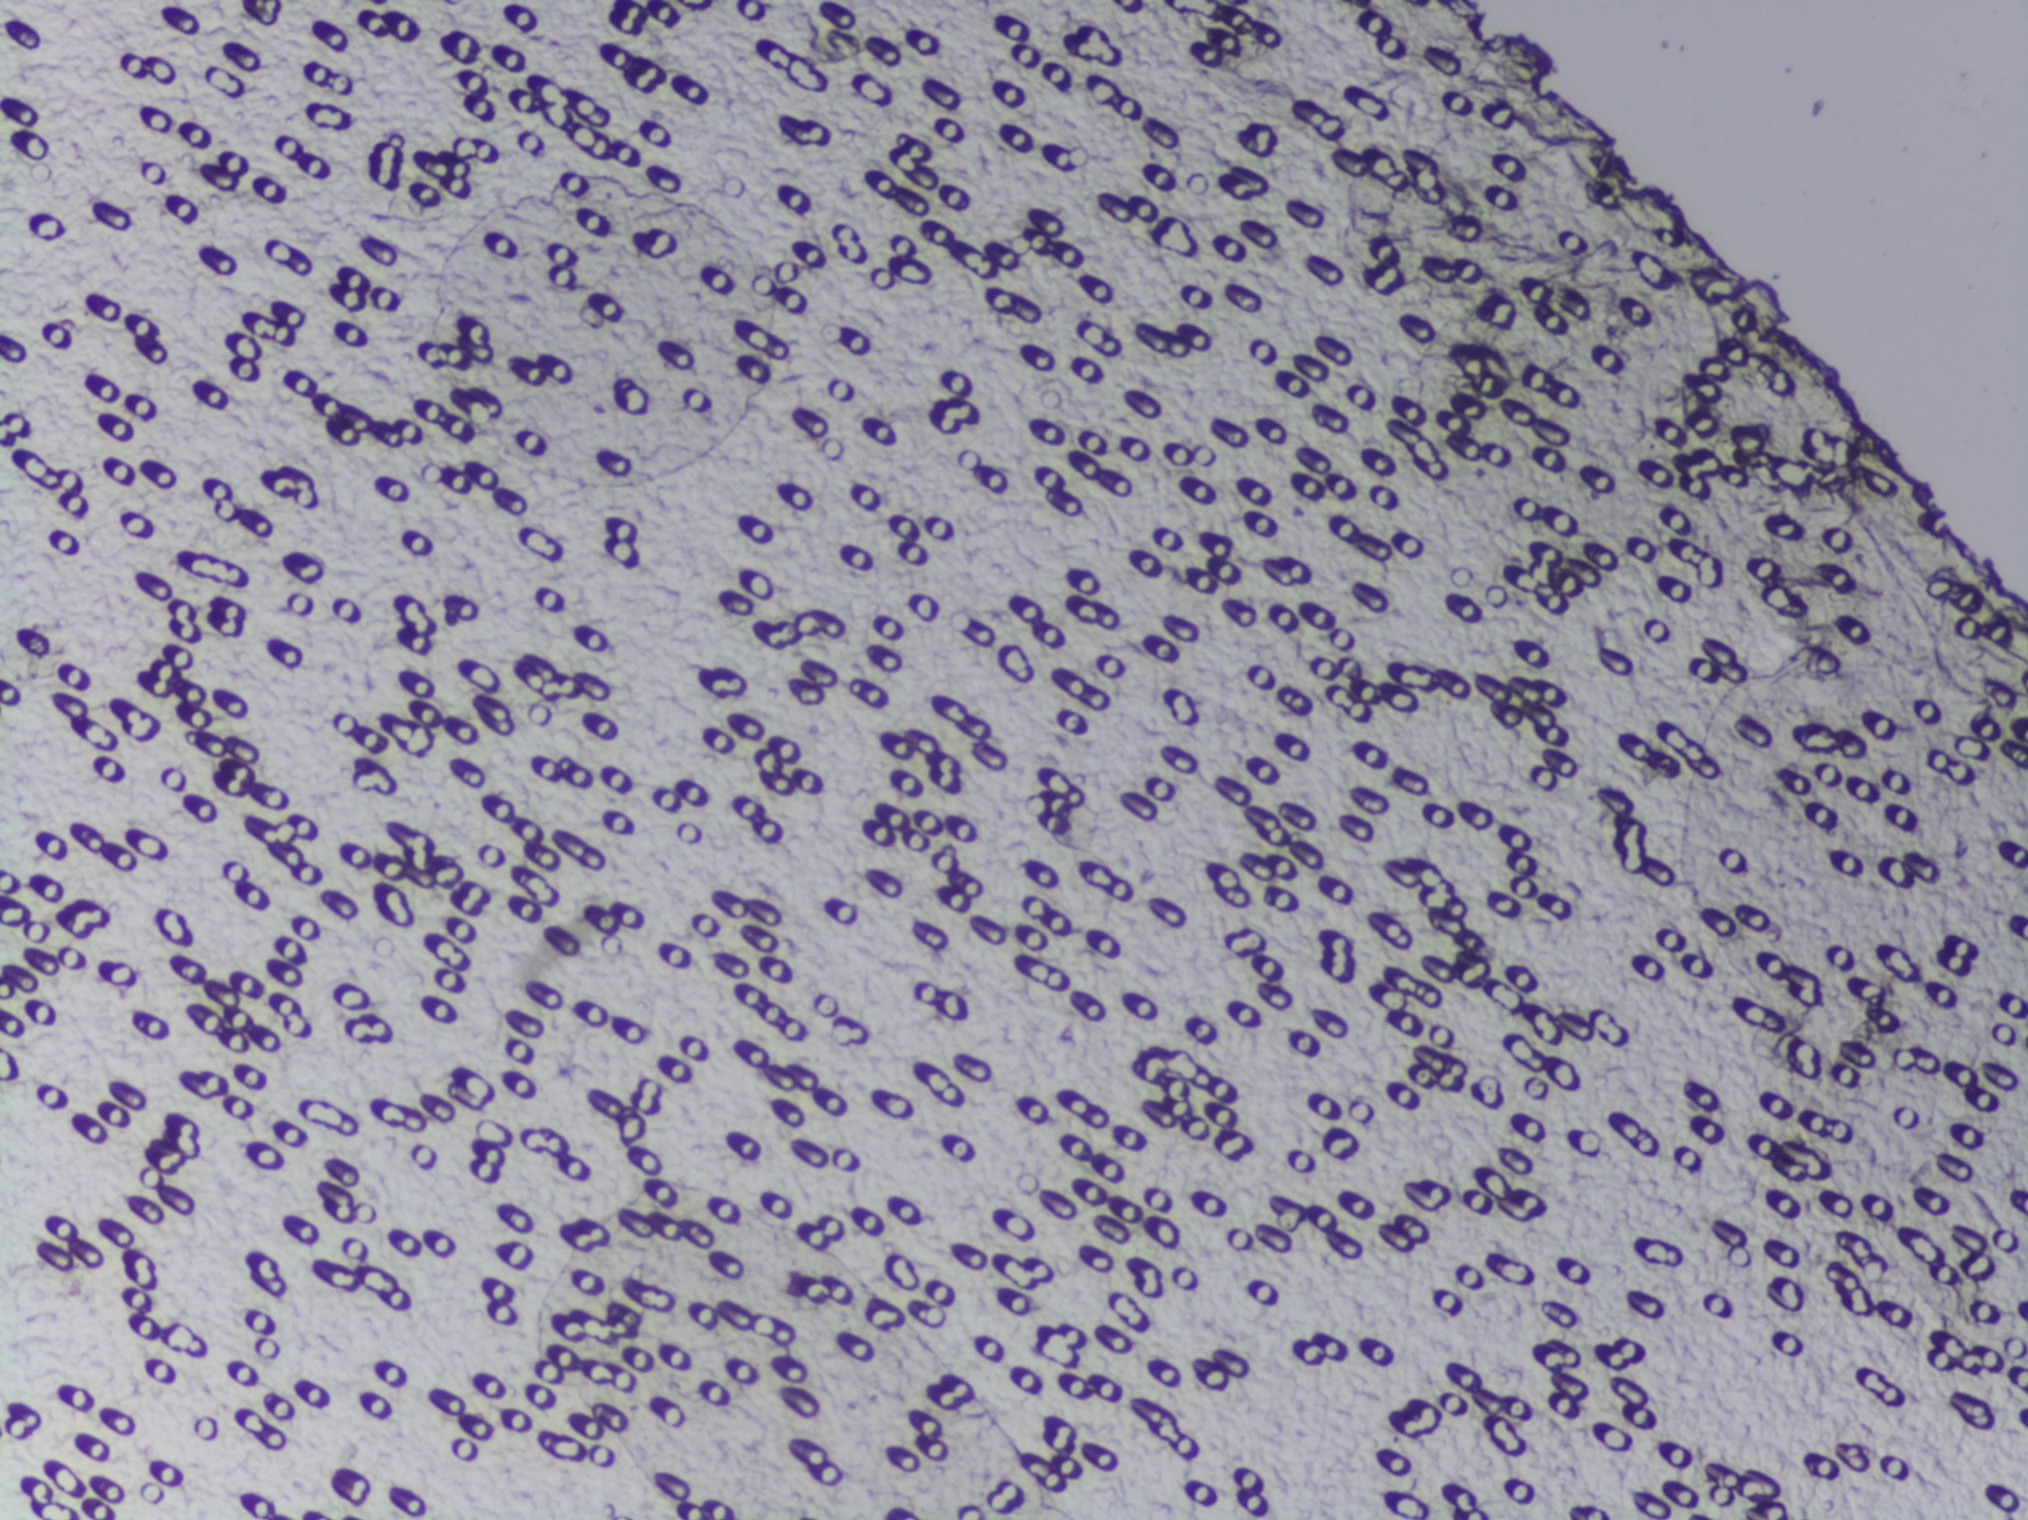
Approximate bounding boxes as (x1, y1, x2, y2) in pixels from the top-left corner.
The expert annotation marks no Schistosoma egg in this field of view.
Microscope photograph (4× objective) of a membrane that a urine sample was filtered through. The image covers about 1.5 × 1.1 mm of the membrane.